Urine filter membrane photographed through a 4× microscope objective.
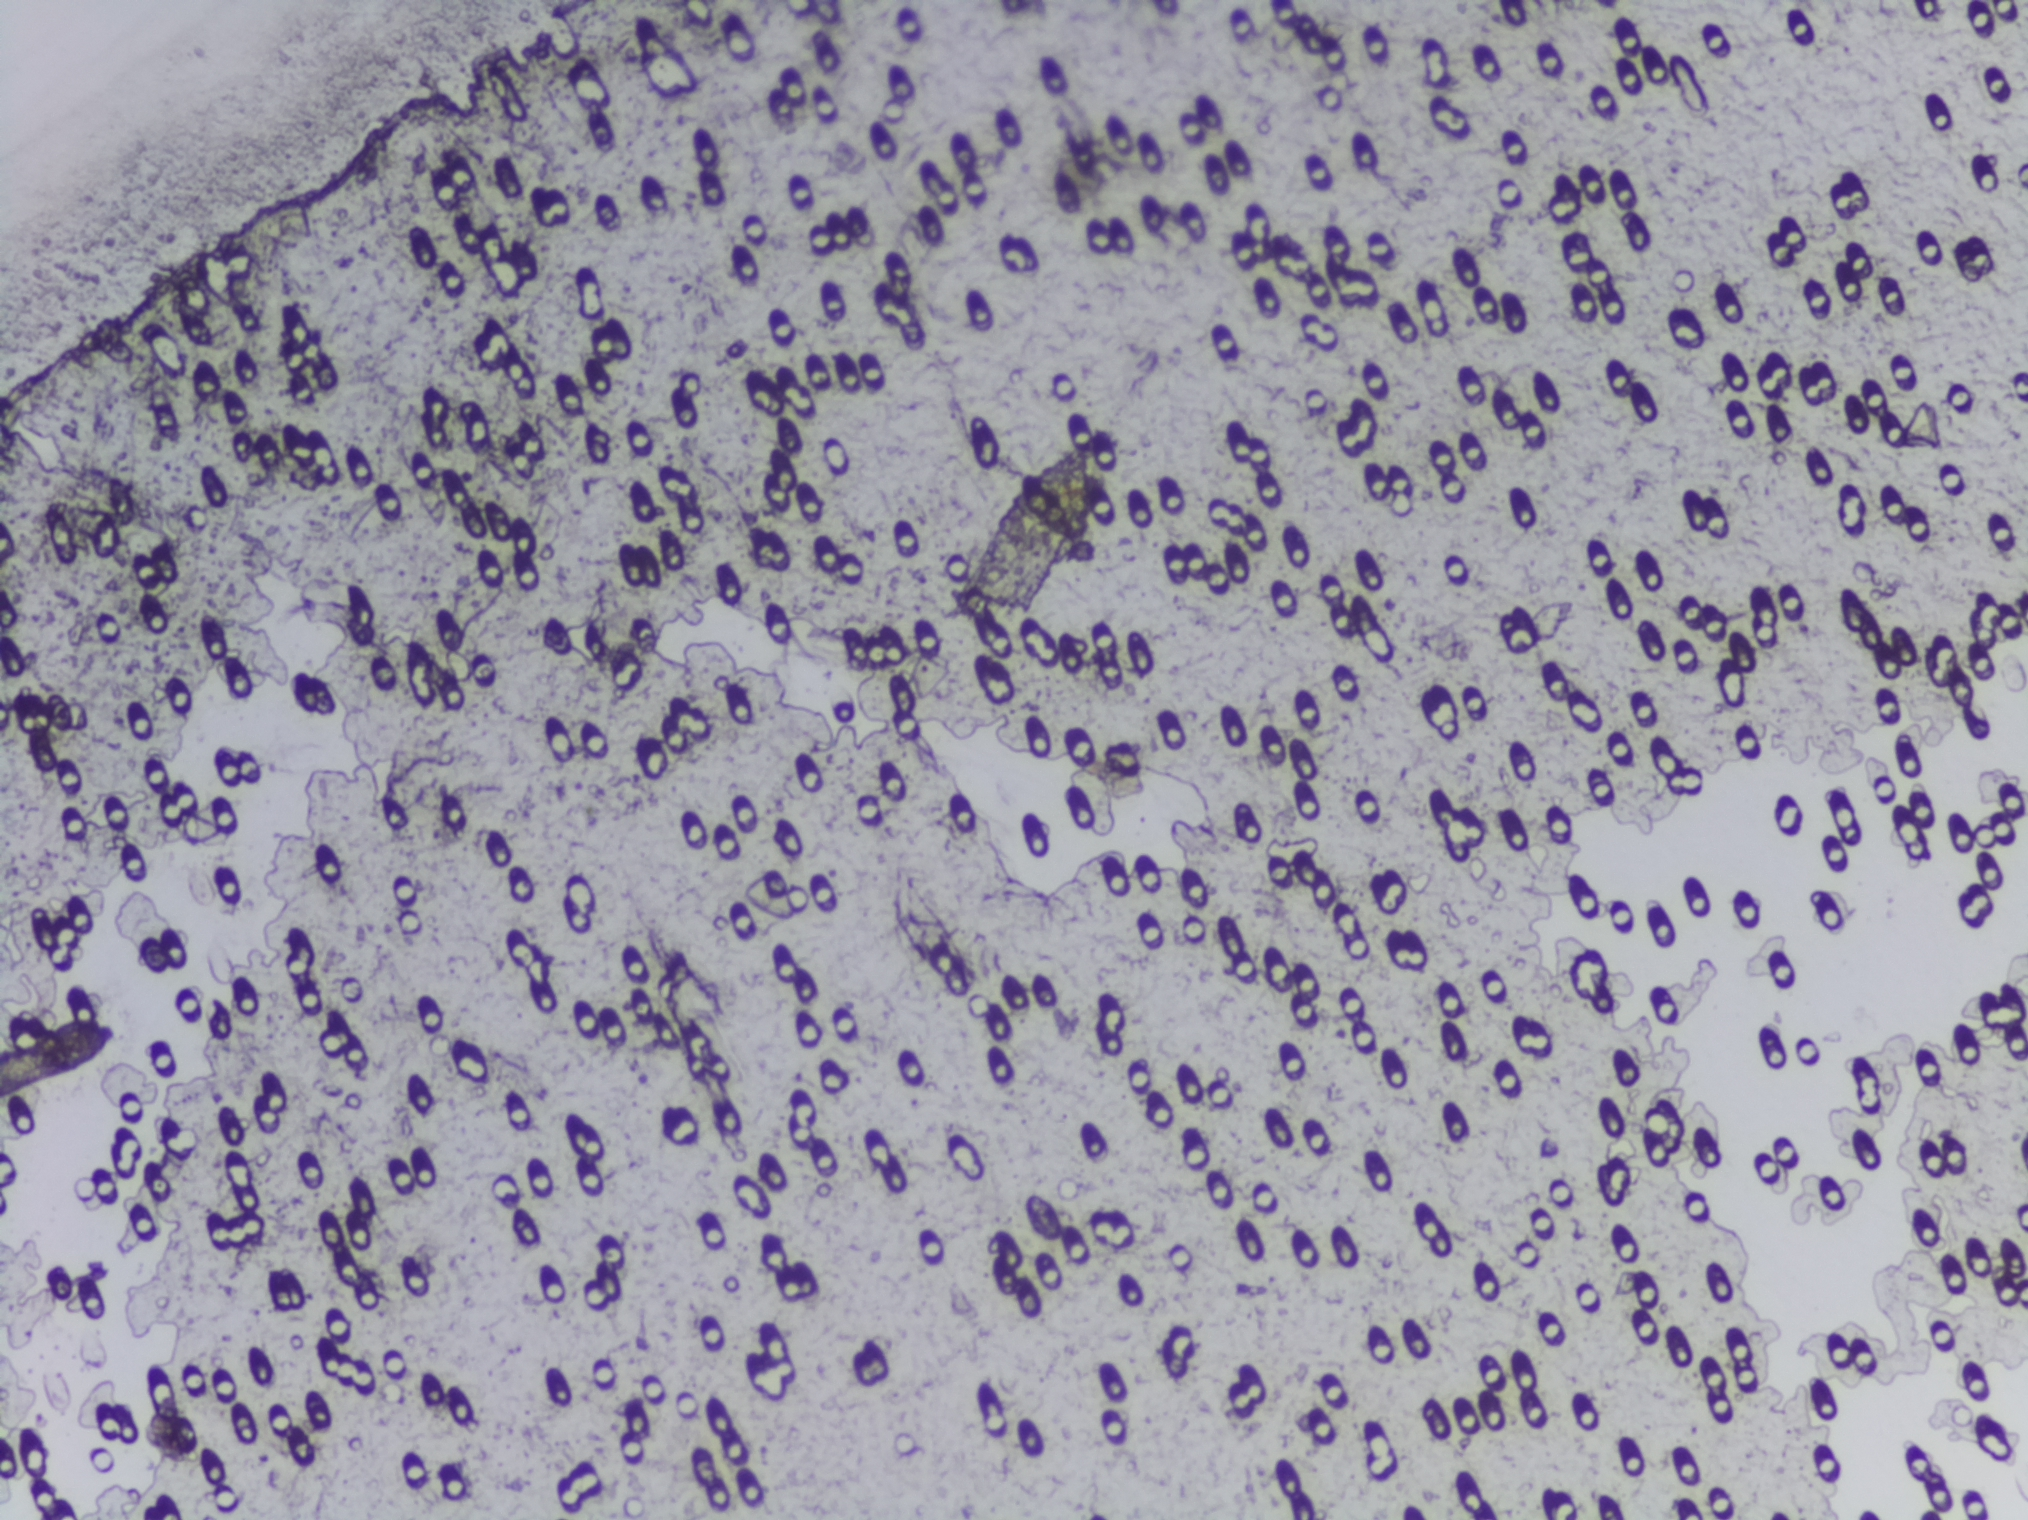
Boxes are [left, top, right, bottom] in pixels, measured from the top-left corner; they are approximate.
The expert annotation marks no Schistosoma egg in this field of view.